Urine filter membrane photographed through a 4× microscope objective. Field of view: about 1.5 mm wide and 1.1 mm high.
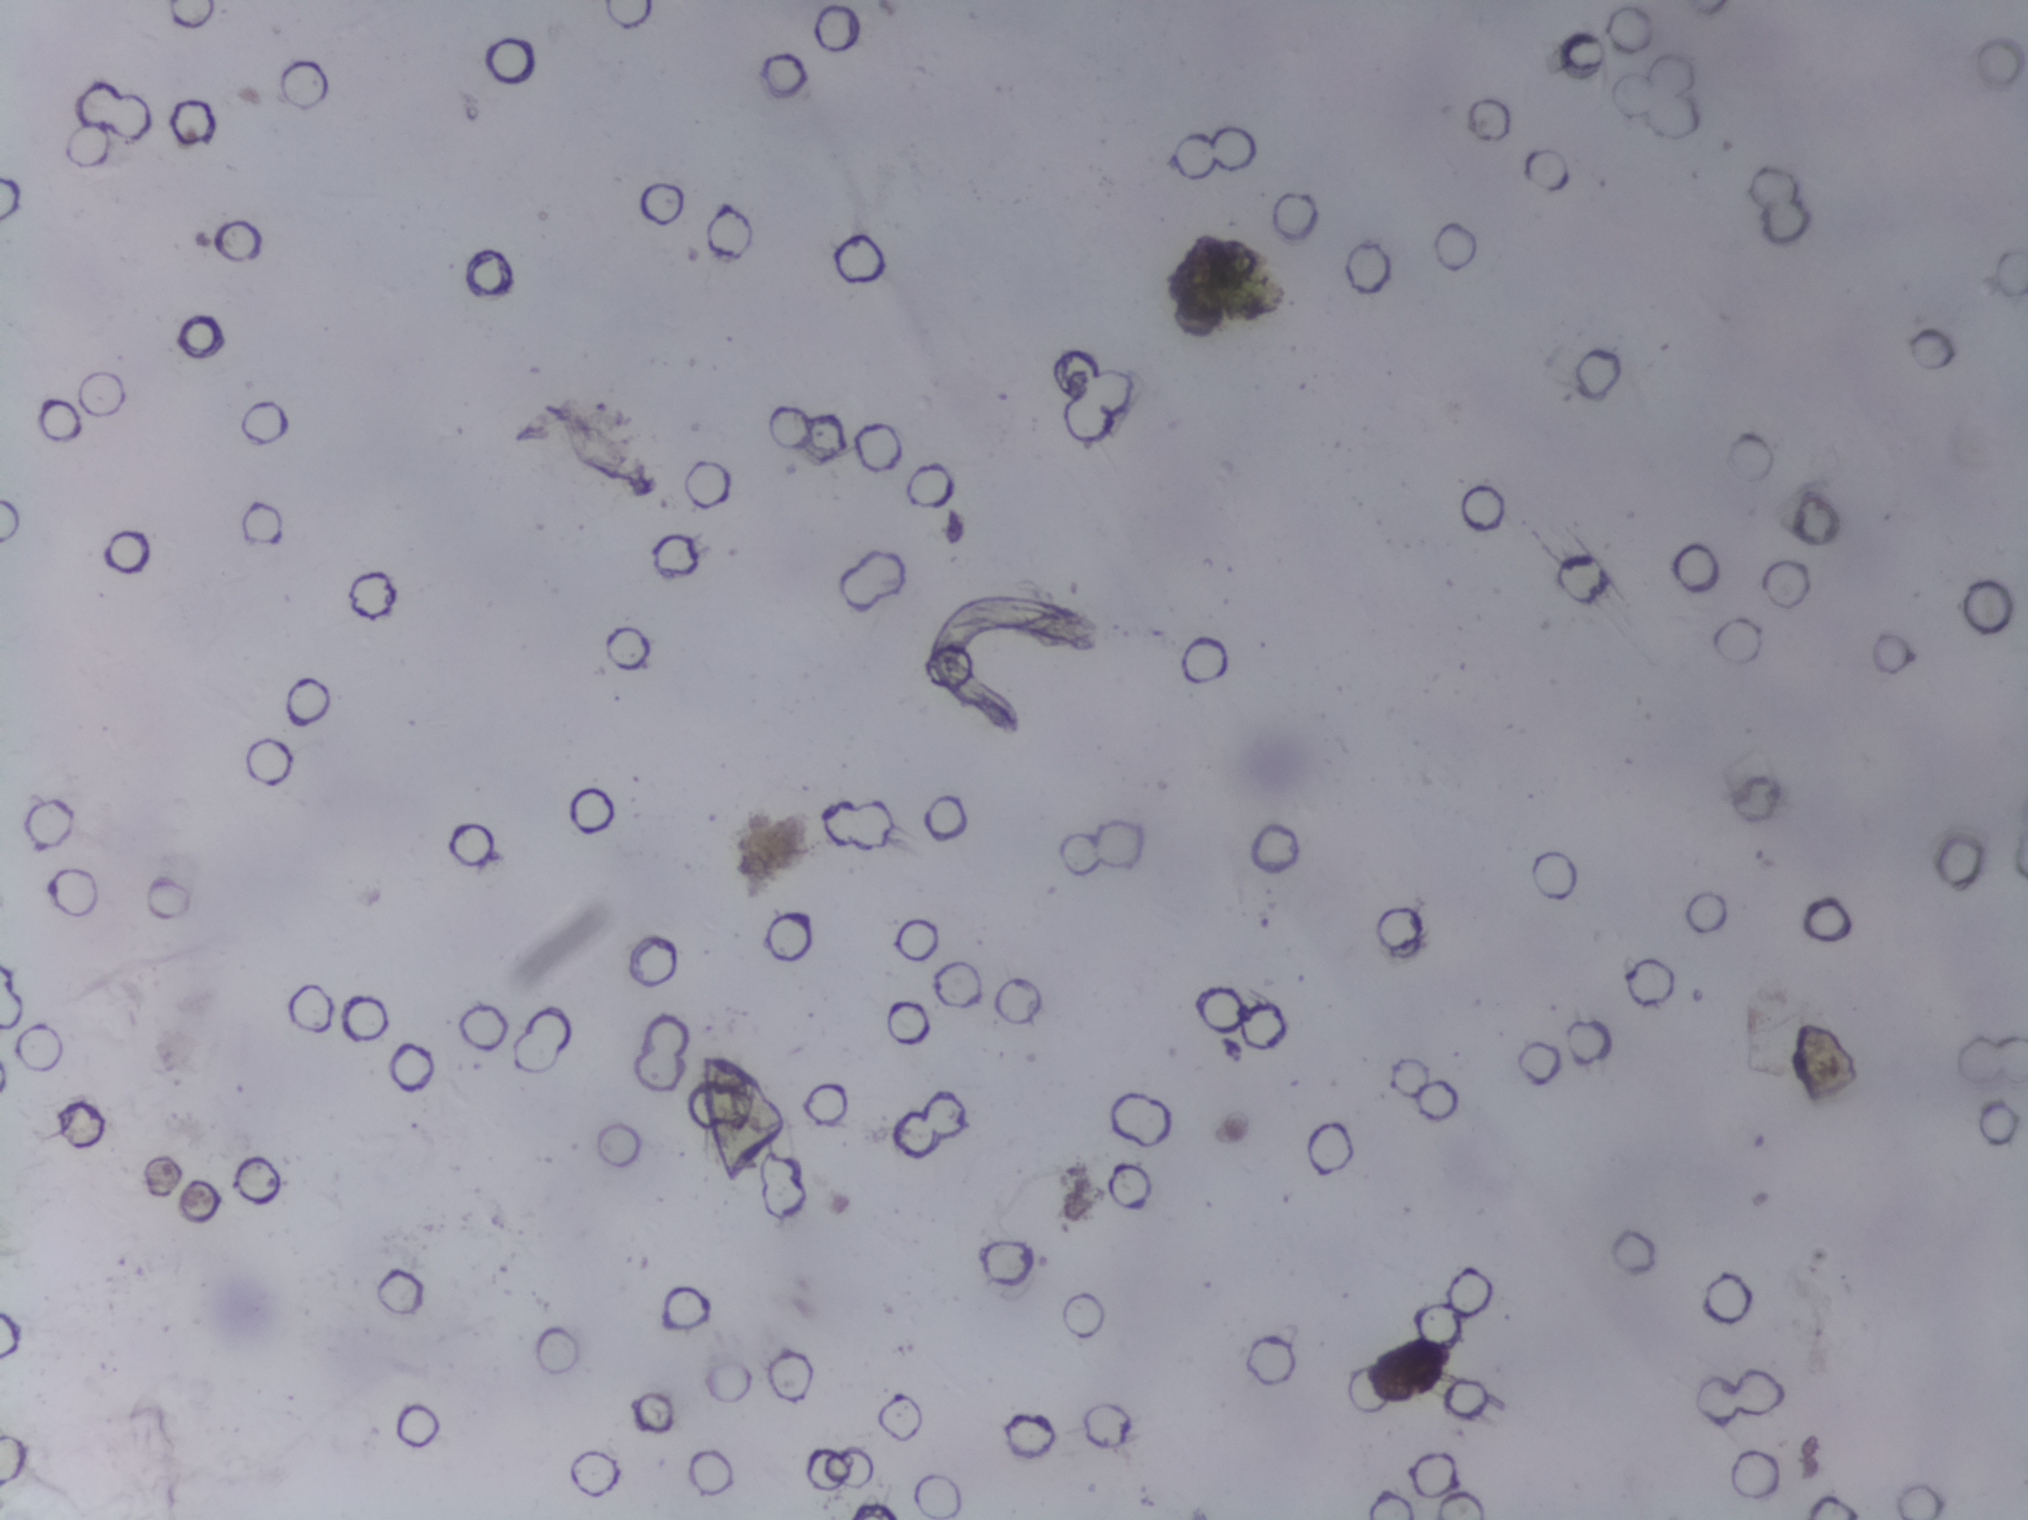
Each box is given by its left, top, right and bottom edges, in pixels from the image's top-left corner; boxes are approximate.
The expert annotation outlines no Schistosoma egg in this image.